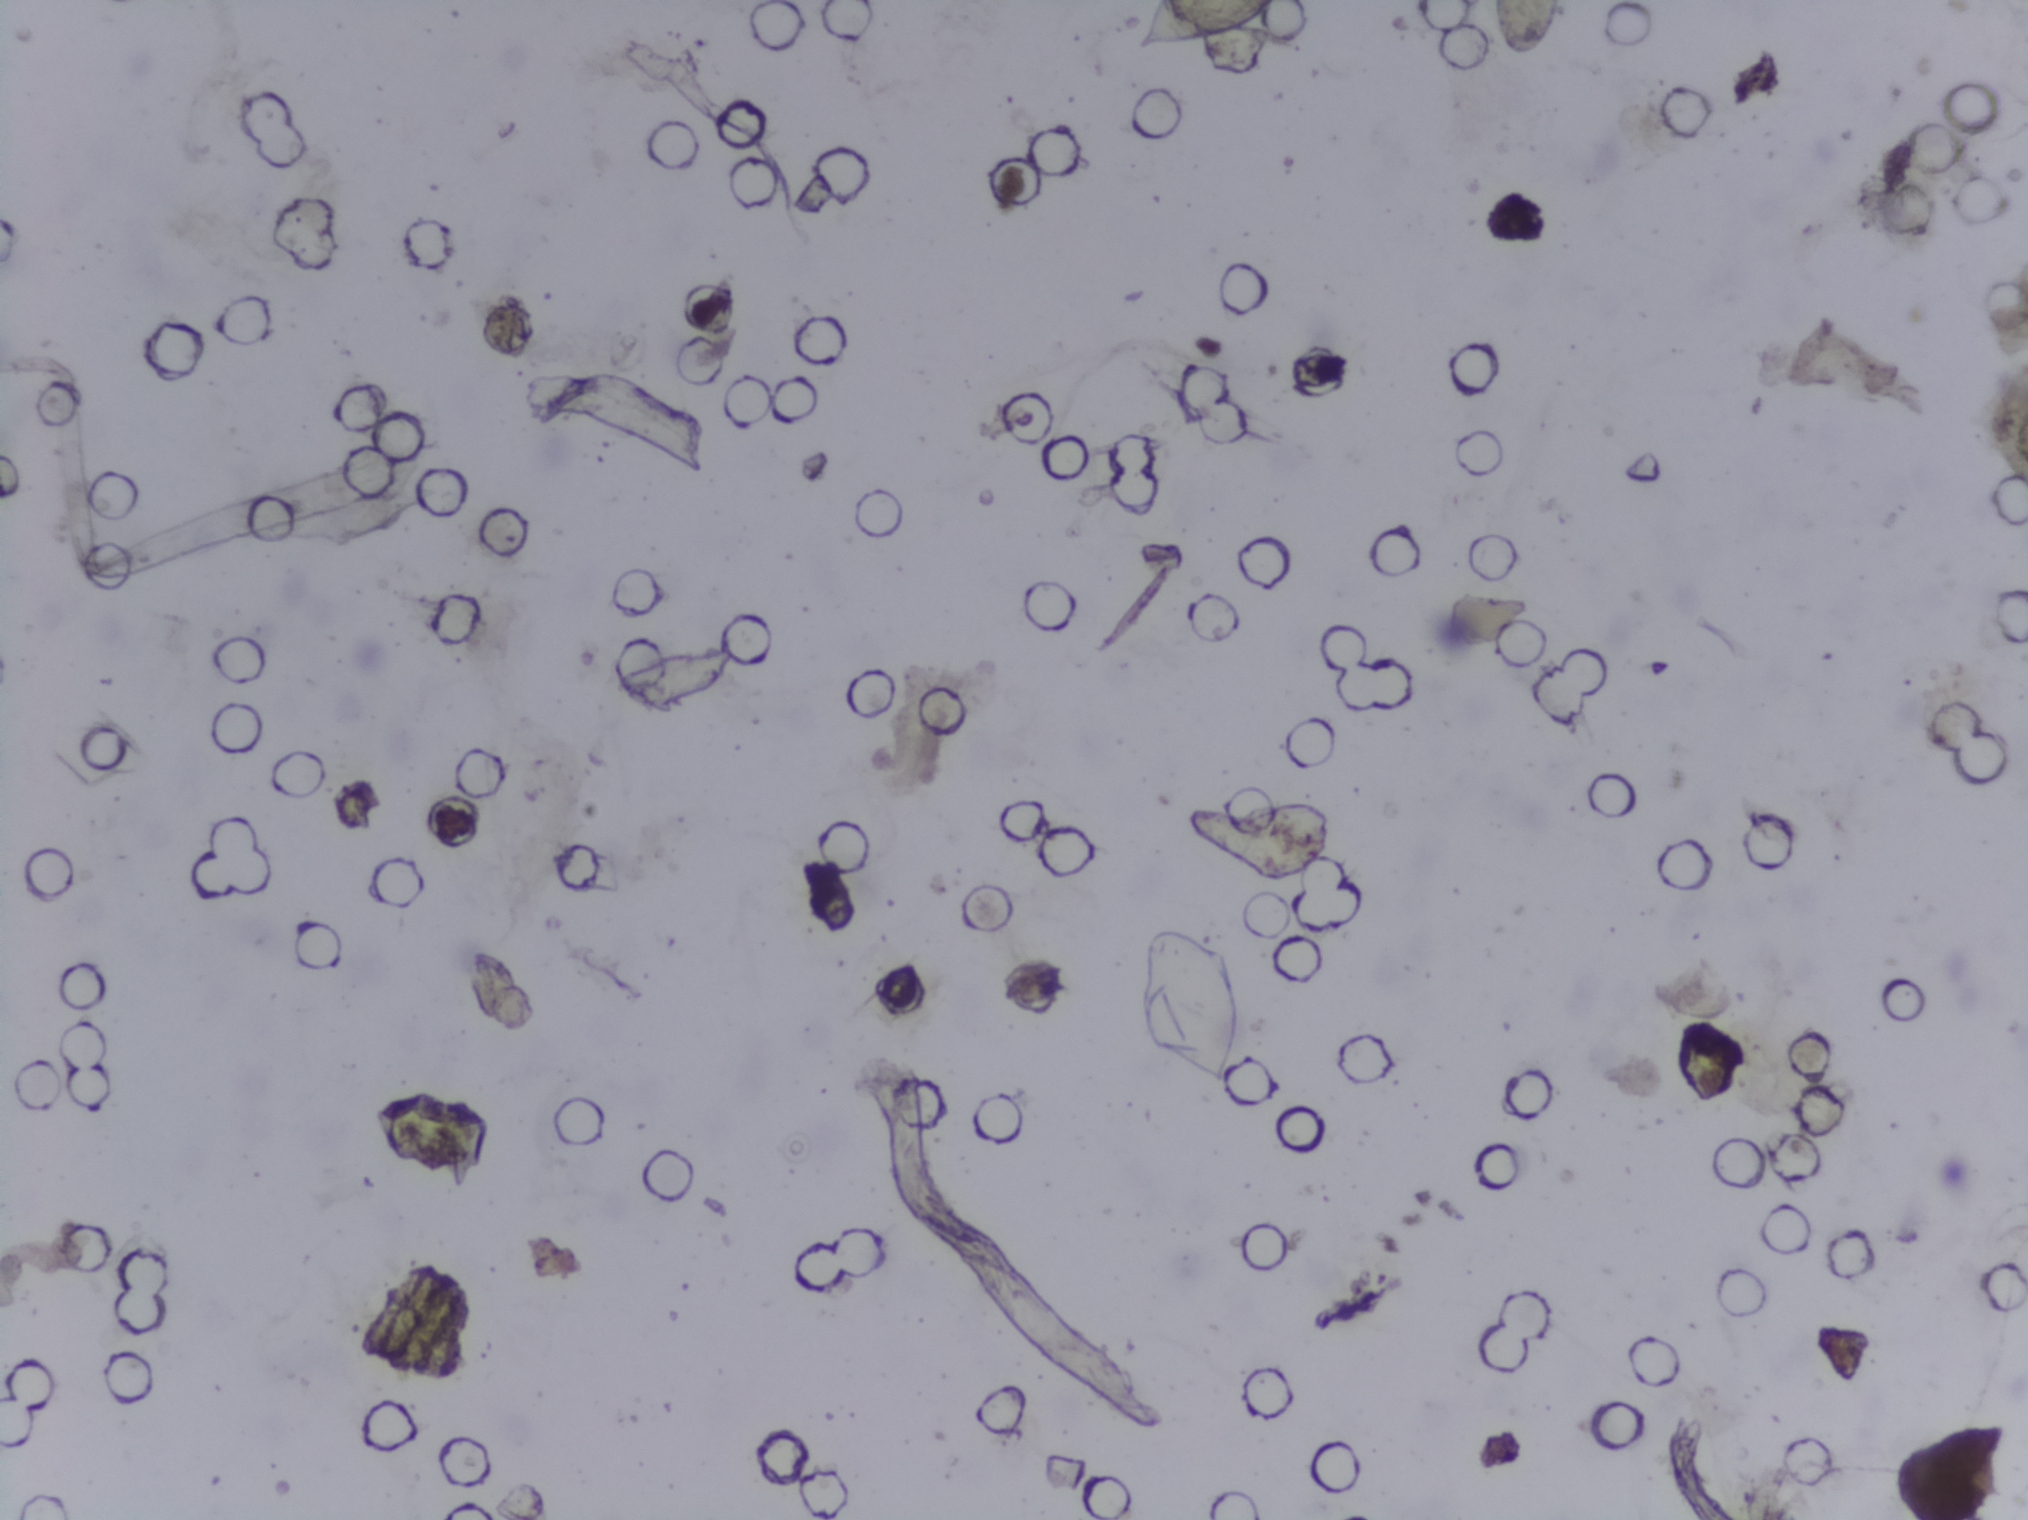
Microscope photograph (4× objective) of a membrane that a urine sample was filtered through. The field of view is about 1.5 mm × 1.1 mm.
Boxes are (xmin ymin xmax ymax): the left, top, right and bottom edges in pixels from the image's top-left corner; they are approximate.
Schistosoma egg areas, outlined: (xmin=1130 ymin=921 xmax=1242 ymax=1087); (xmin=1130 ymin=0 xmax=1274 ymax=53) (reaching the top edge of the frame); (xmin=1487 ymin=0 xmax=1562 ymax=55) (reaching the top edge of the frame). Eggs that touch can end up inside the same outlined area.